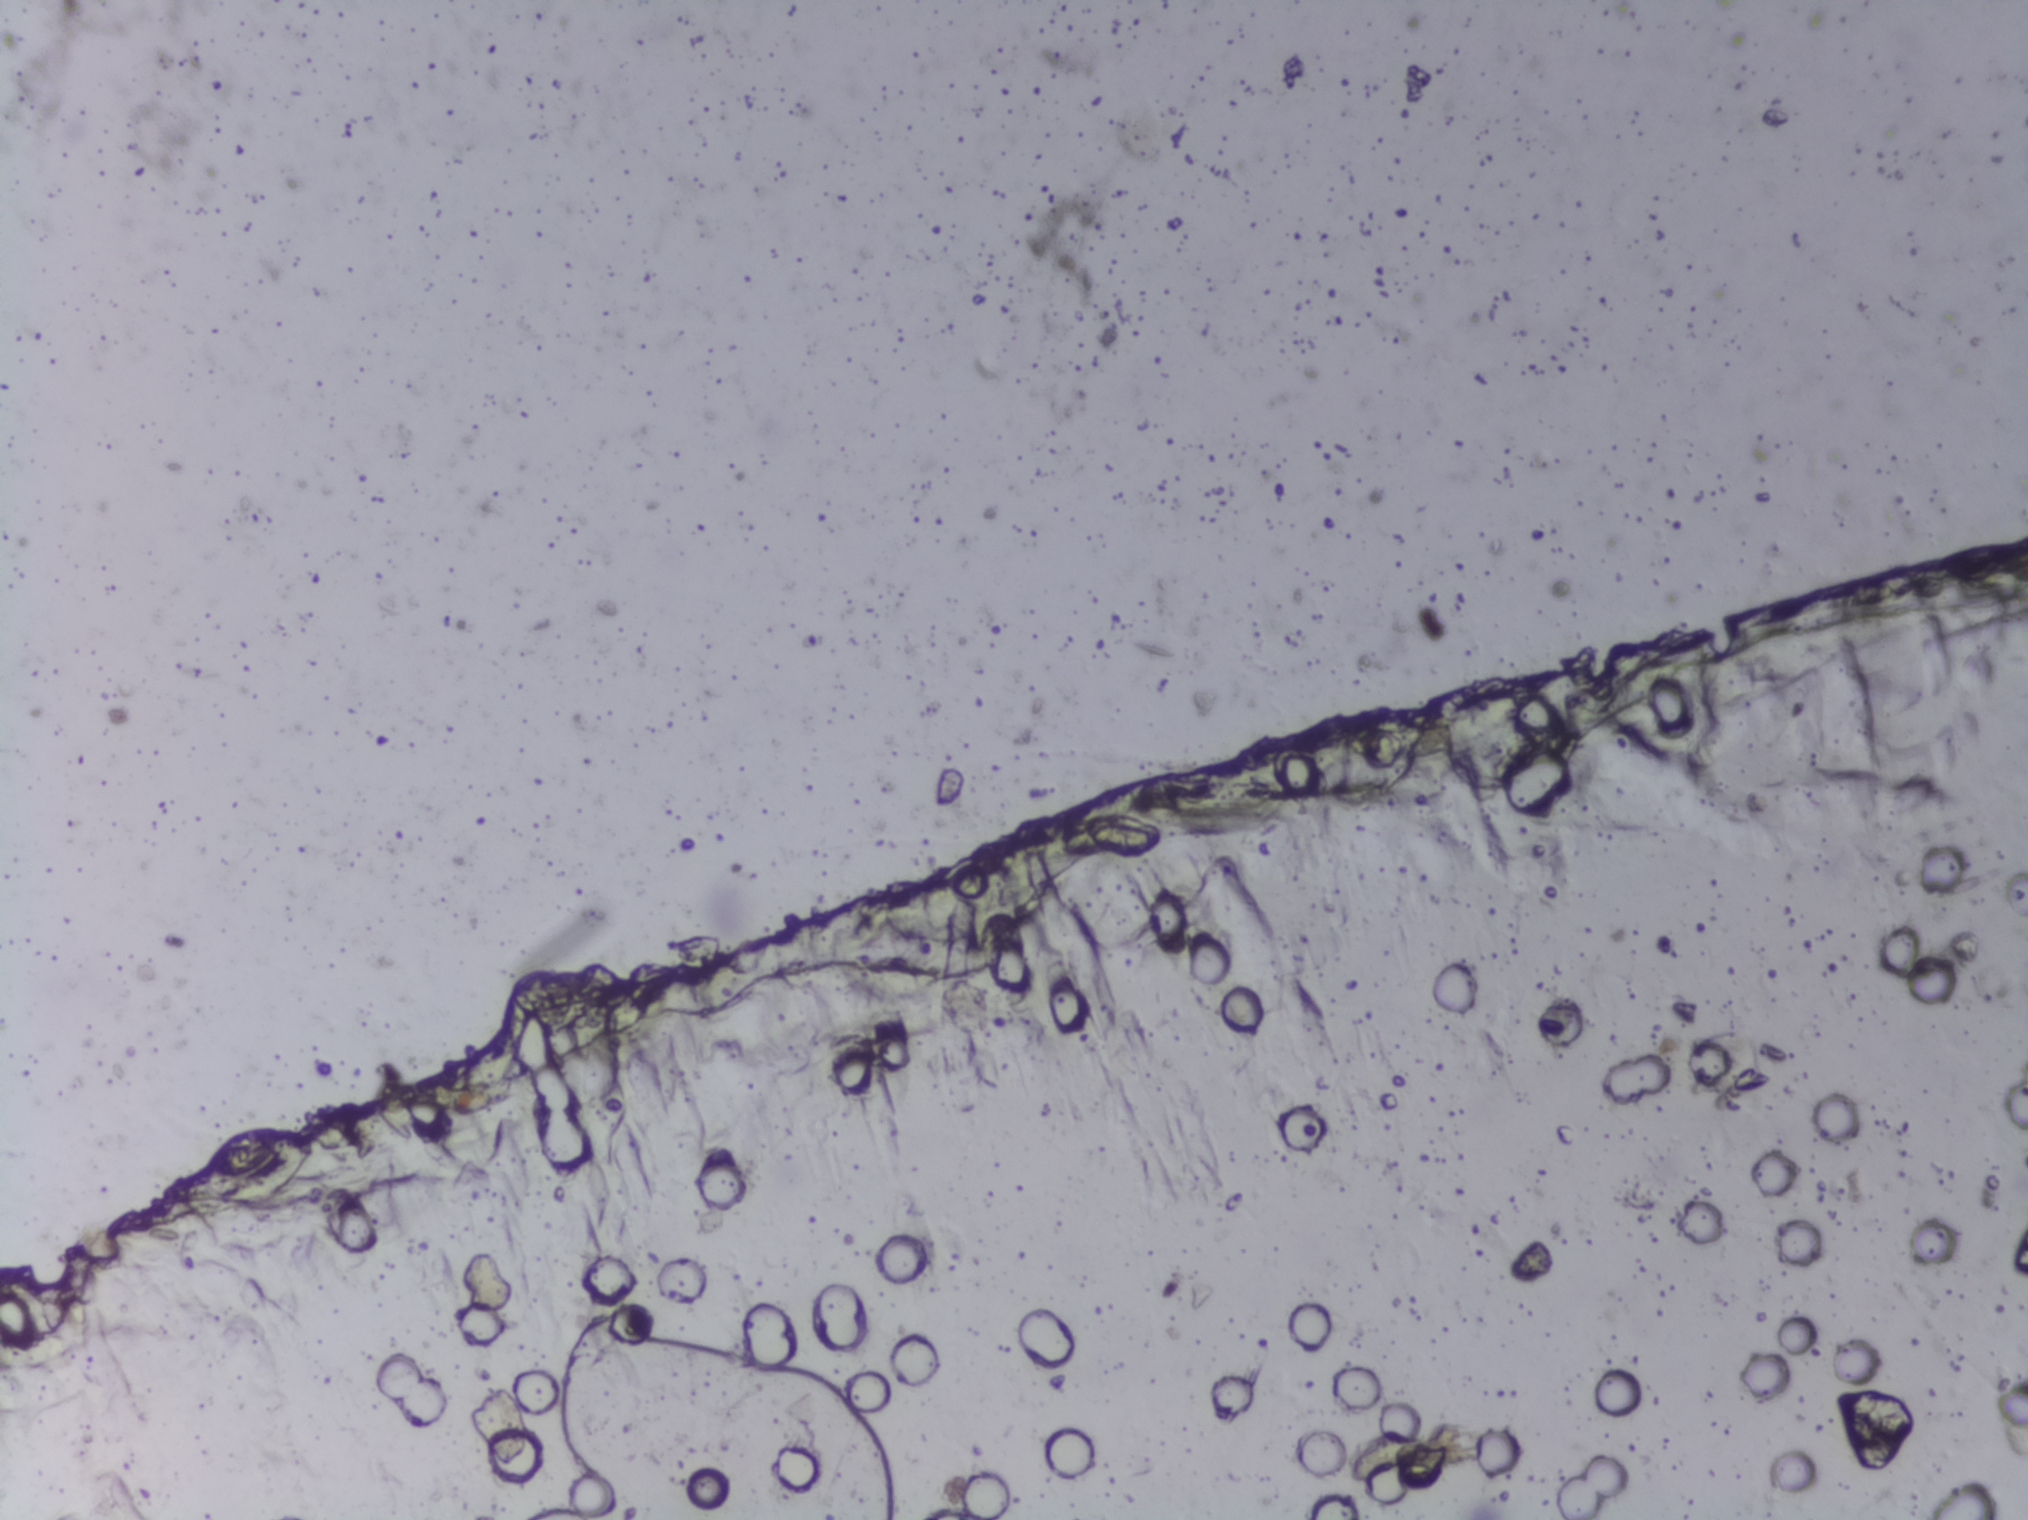
Microscope photograph (4× objective) of a membrane that a urine sample was filtered through.
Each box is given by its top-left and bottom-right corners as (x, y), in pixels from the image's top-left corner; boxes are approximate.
No Schistosoma egg is outlined in this image's expert annotation.